Urine filter membrane photographed through a 4× microscope objective.
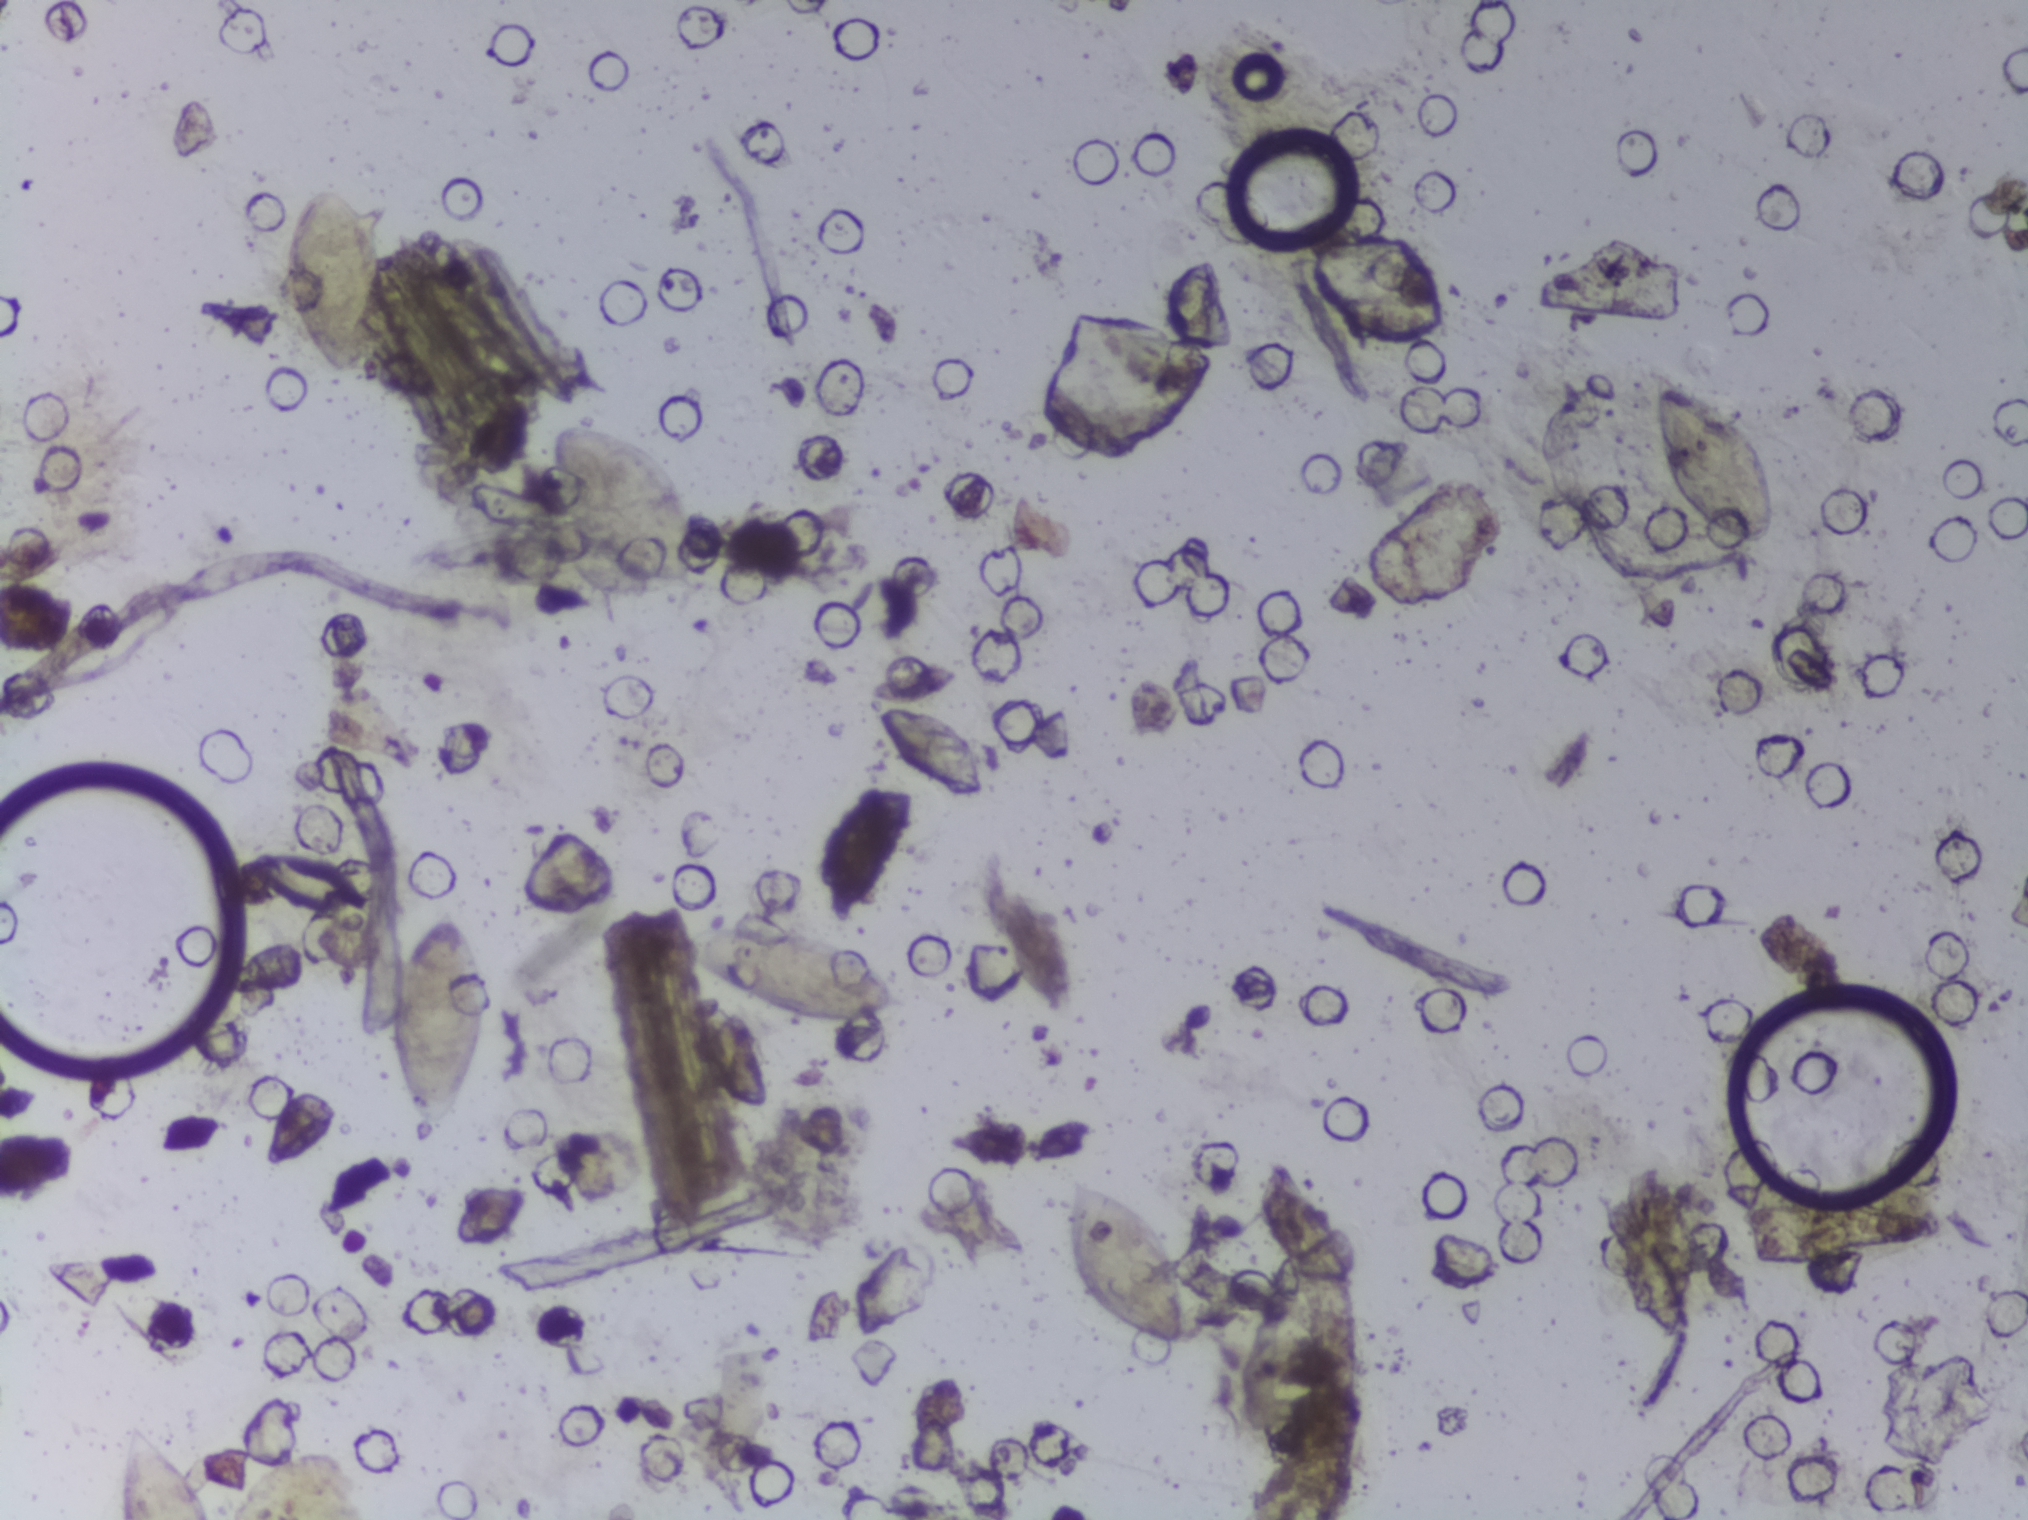
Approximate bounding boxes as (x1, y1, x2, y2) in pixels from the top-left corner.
Areas outlined as Schistosoma eggs: (117, 1423, 212, 1519) (reaching the bottom edge of the frame); (279, 178, 381, 376); (385, 902, 492, 1133); (542, 418, 705, 593); (677, 924, 911, 1021); (1058, 1173, 1187, 1353); (1653, 370, 1779, 545). Eggs that touch can end up inside the same outlined area.